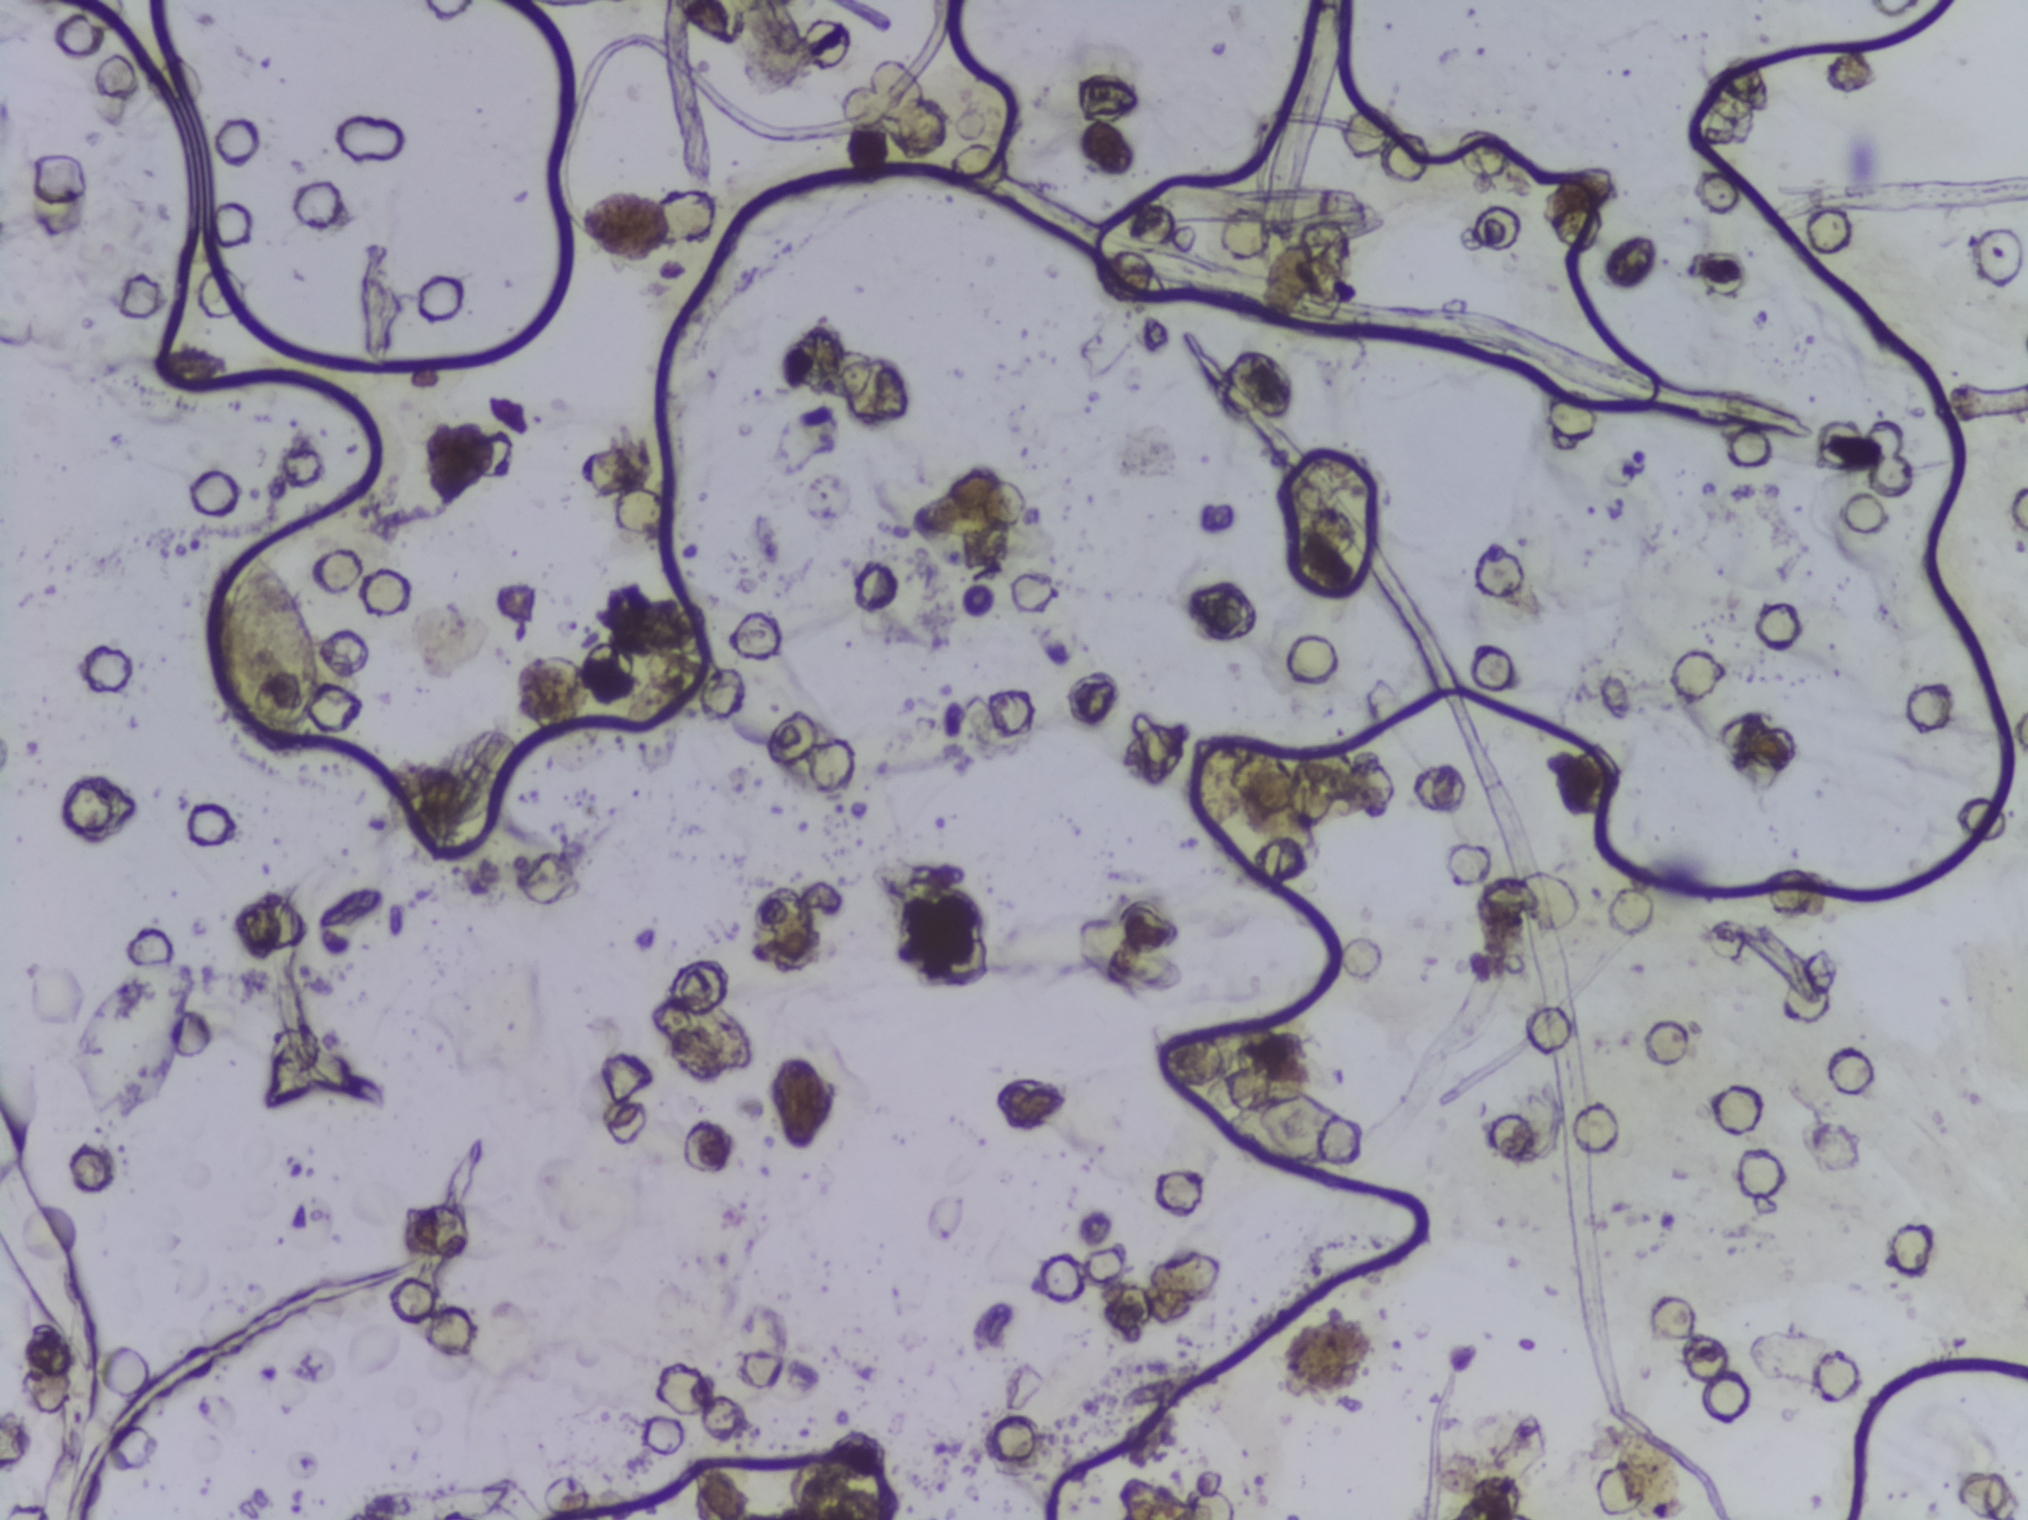
Microscope photograph (4× objective) of a membrane that a urine sample was filtered through.
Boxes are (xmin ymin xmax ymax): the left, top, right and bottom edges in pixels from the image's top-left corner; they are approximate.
Findings: two areas outlined as Schistosoma eggs. Locations: (xmin=220 ymin=552 xmax=322 ymax=751); (xmin=1220 ymin=1086 xmax=1370 ymax=1173). Marked pixels, not the boxes around them: about 0.7% of the image. An outlined area can hold more than one egg. Any one outlined egg may, rarely, be S. mansoni rather than S. haematobium.